One field of view of a urine filter membrane, 4× objective, 2028 × 1520 pixels. The field of view is about 1.5 mm × 1.1 mm.
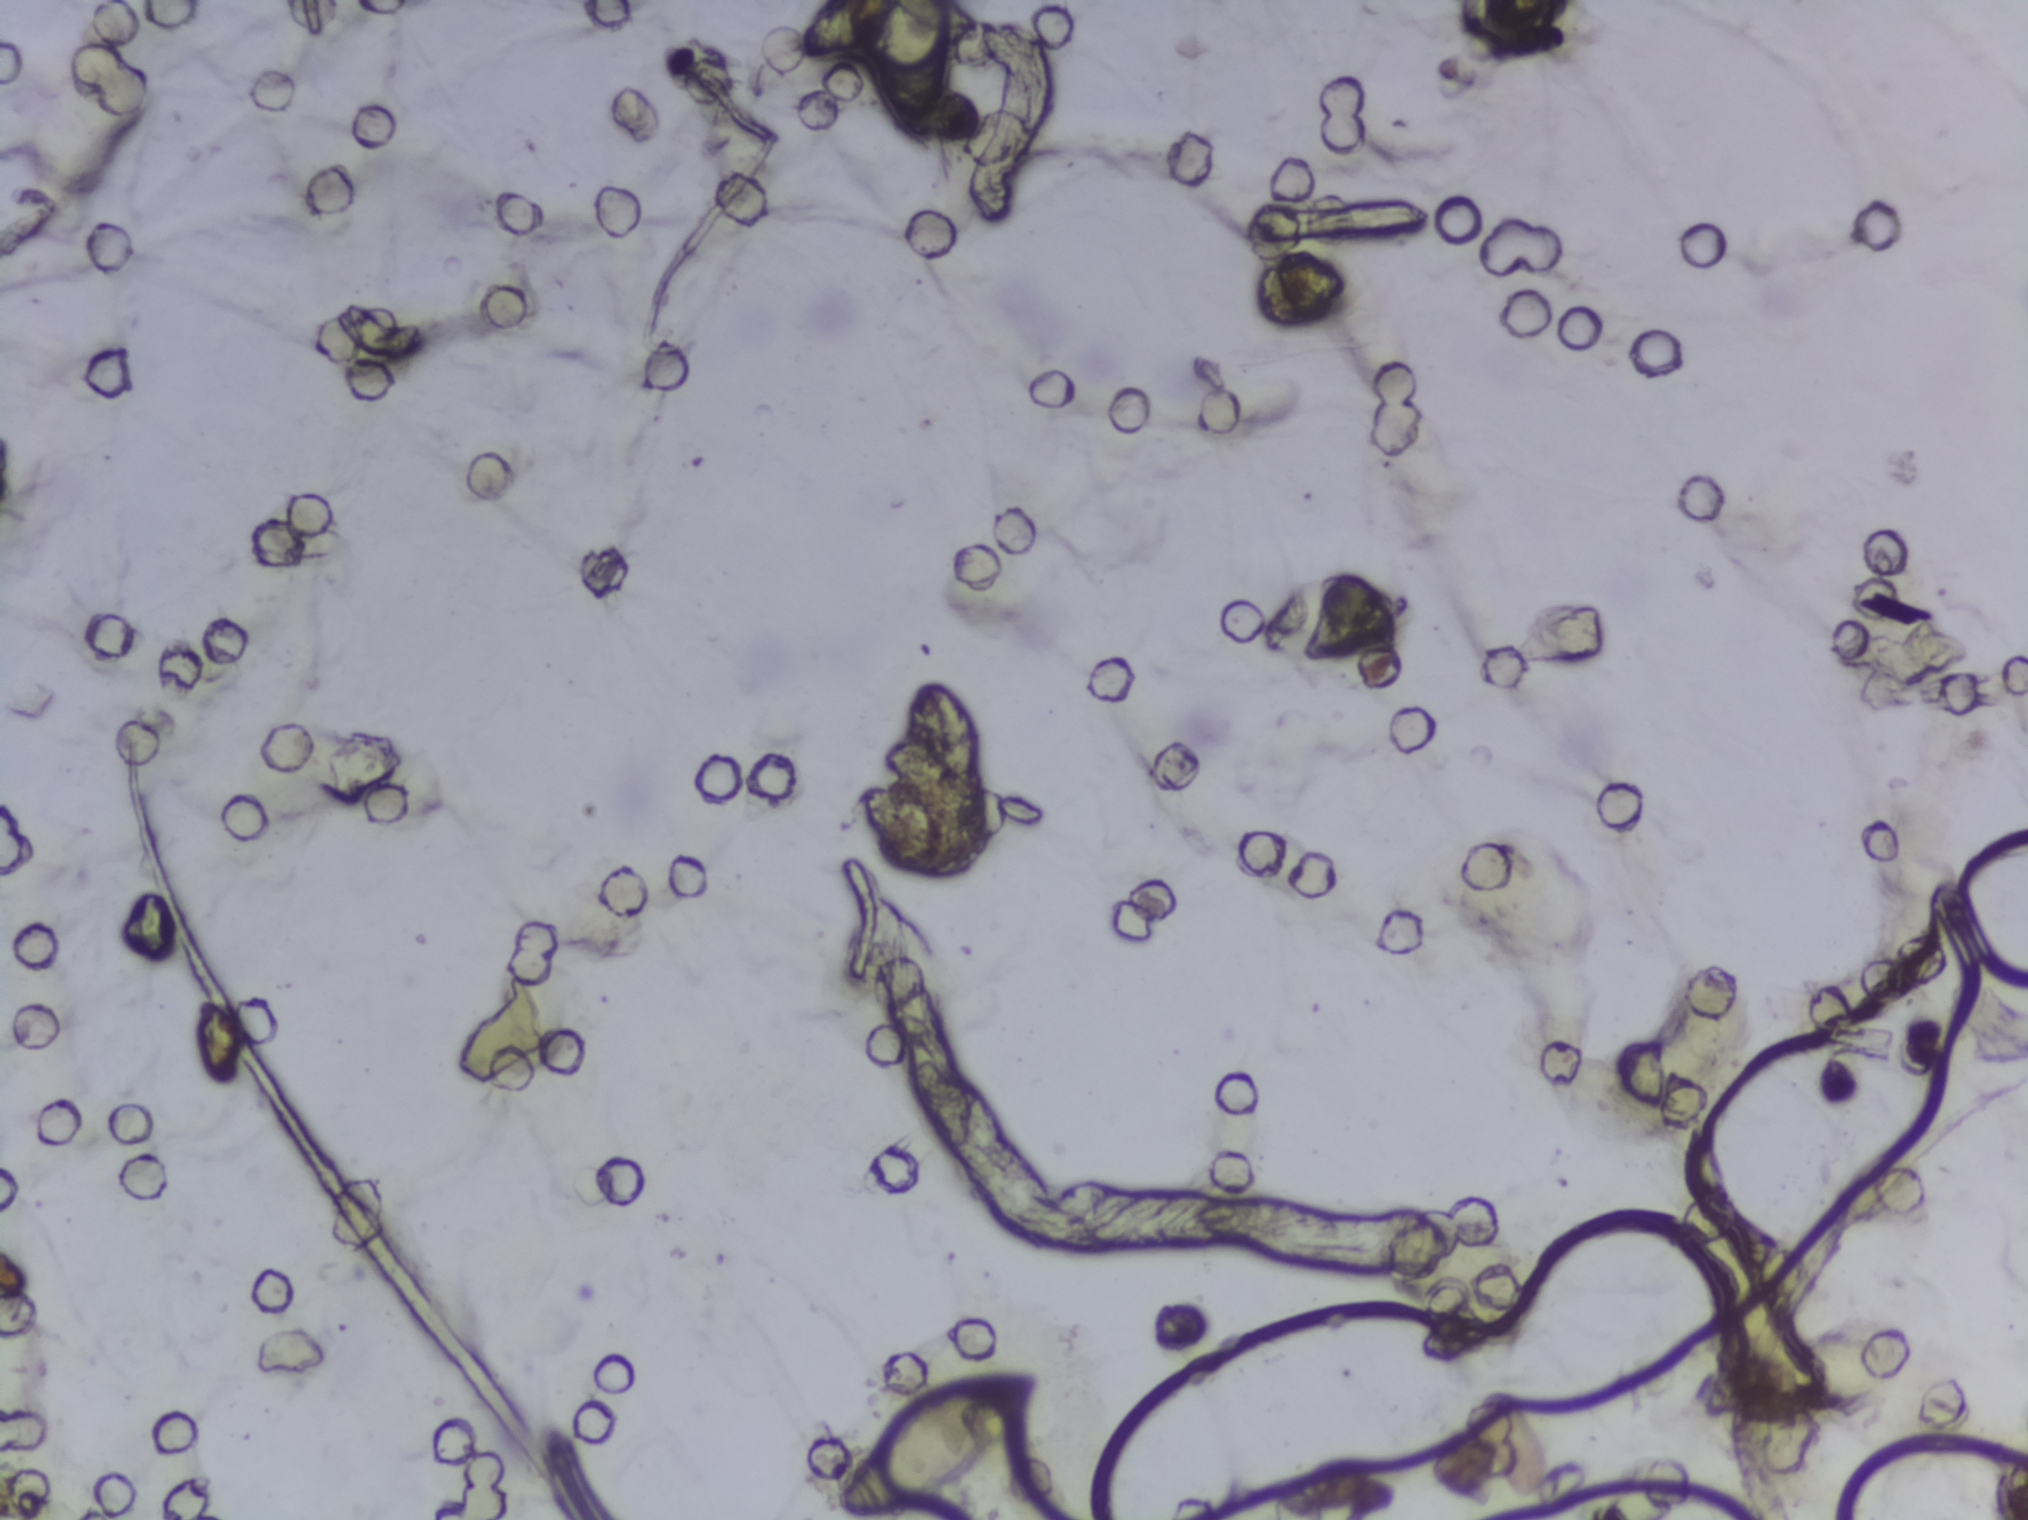
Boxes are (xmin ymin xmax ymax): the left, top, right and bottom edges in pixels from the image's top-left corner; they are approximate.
Schistosoma eggs, outlined areas: (xmin=788 ymin=0 xmax=959 ymax=156) (reaching the top edge of the frame); (xmin=834 ymin=1366 xmax=1042 ymax=1517). About 1.1% of the image's pixels are marked (the marked pixels themselves, not the boxes around them). Eggs that touch can end up inside the same outlined area.